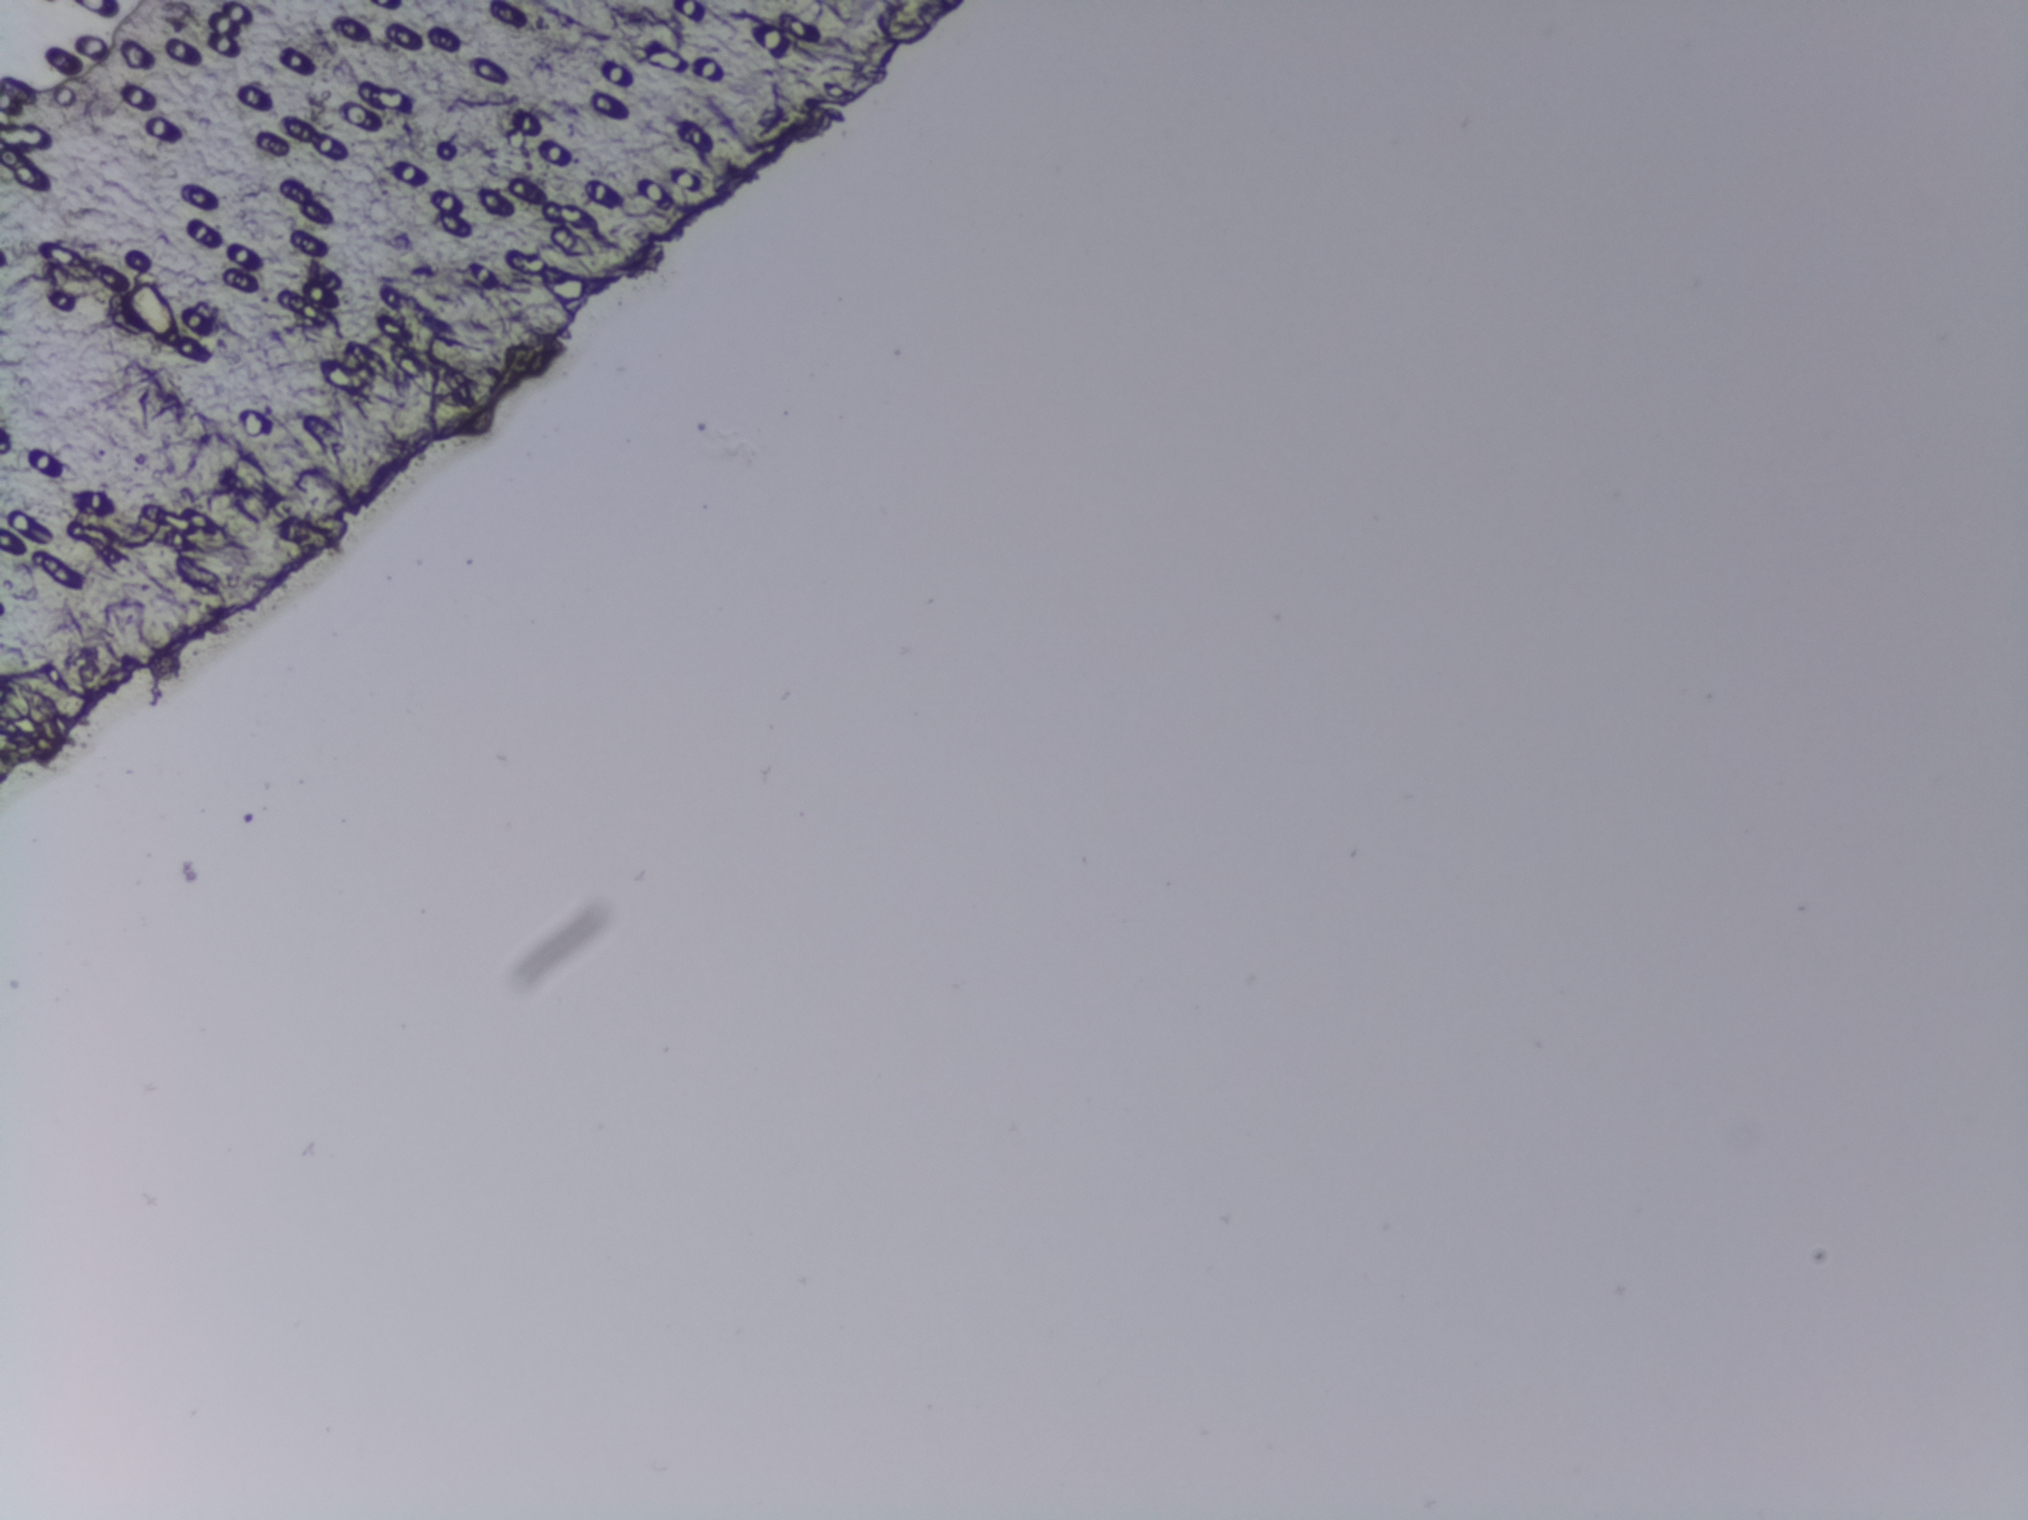
Photograph from an automated digital microscope: urine filter membrane, 4× objective. Field of view: about 1.5 mm wide and 1.1 mm high.
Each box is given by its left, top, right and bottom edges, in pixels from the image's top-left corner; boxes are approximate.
No area of this image was outlined as a Schistosoma egg.